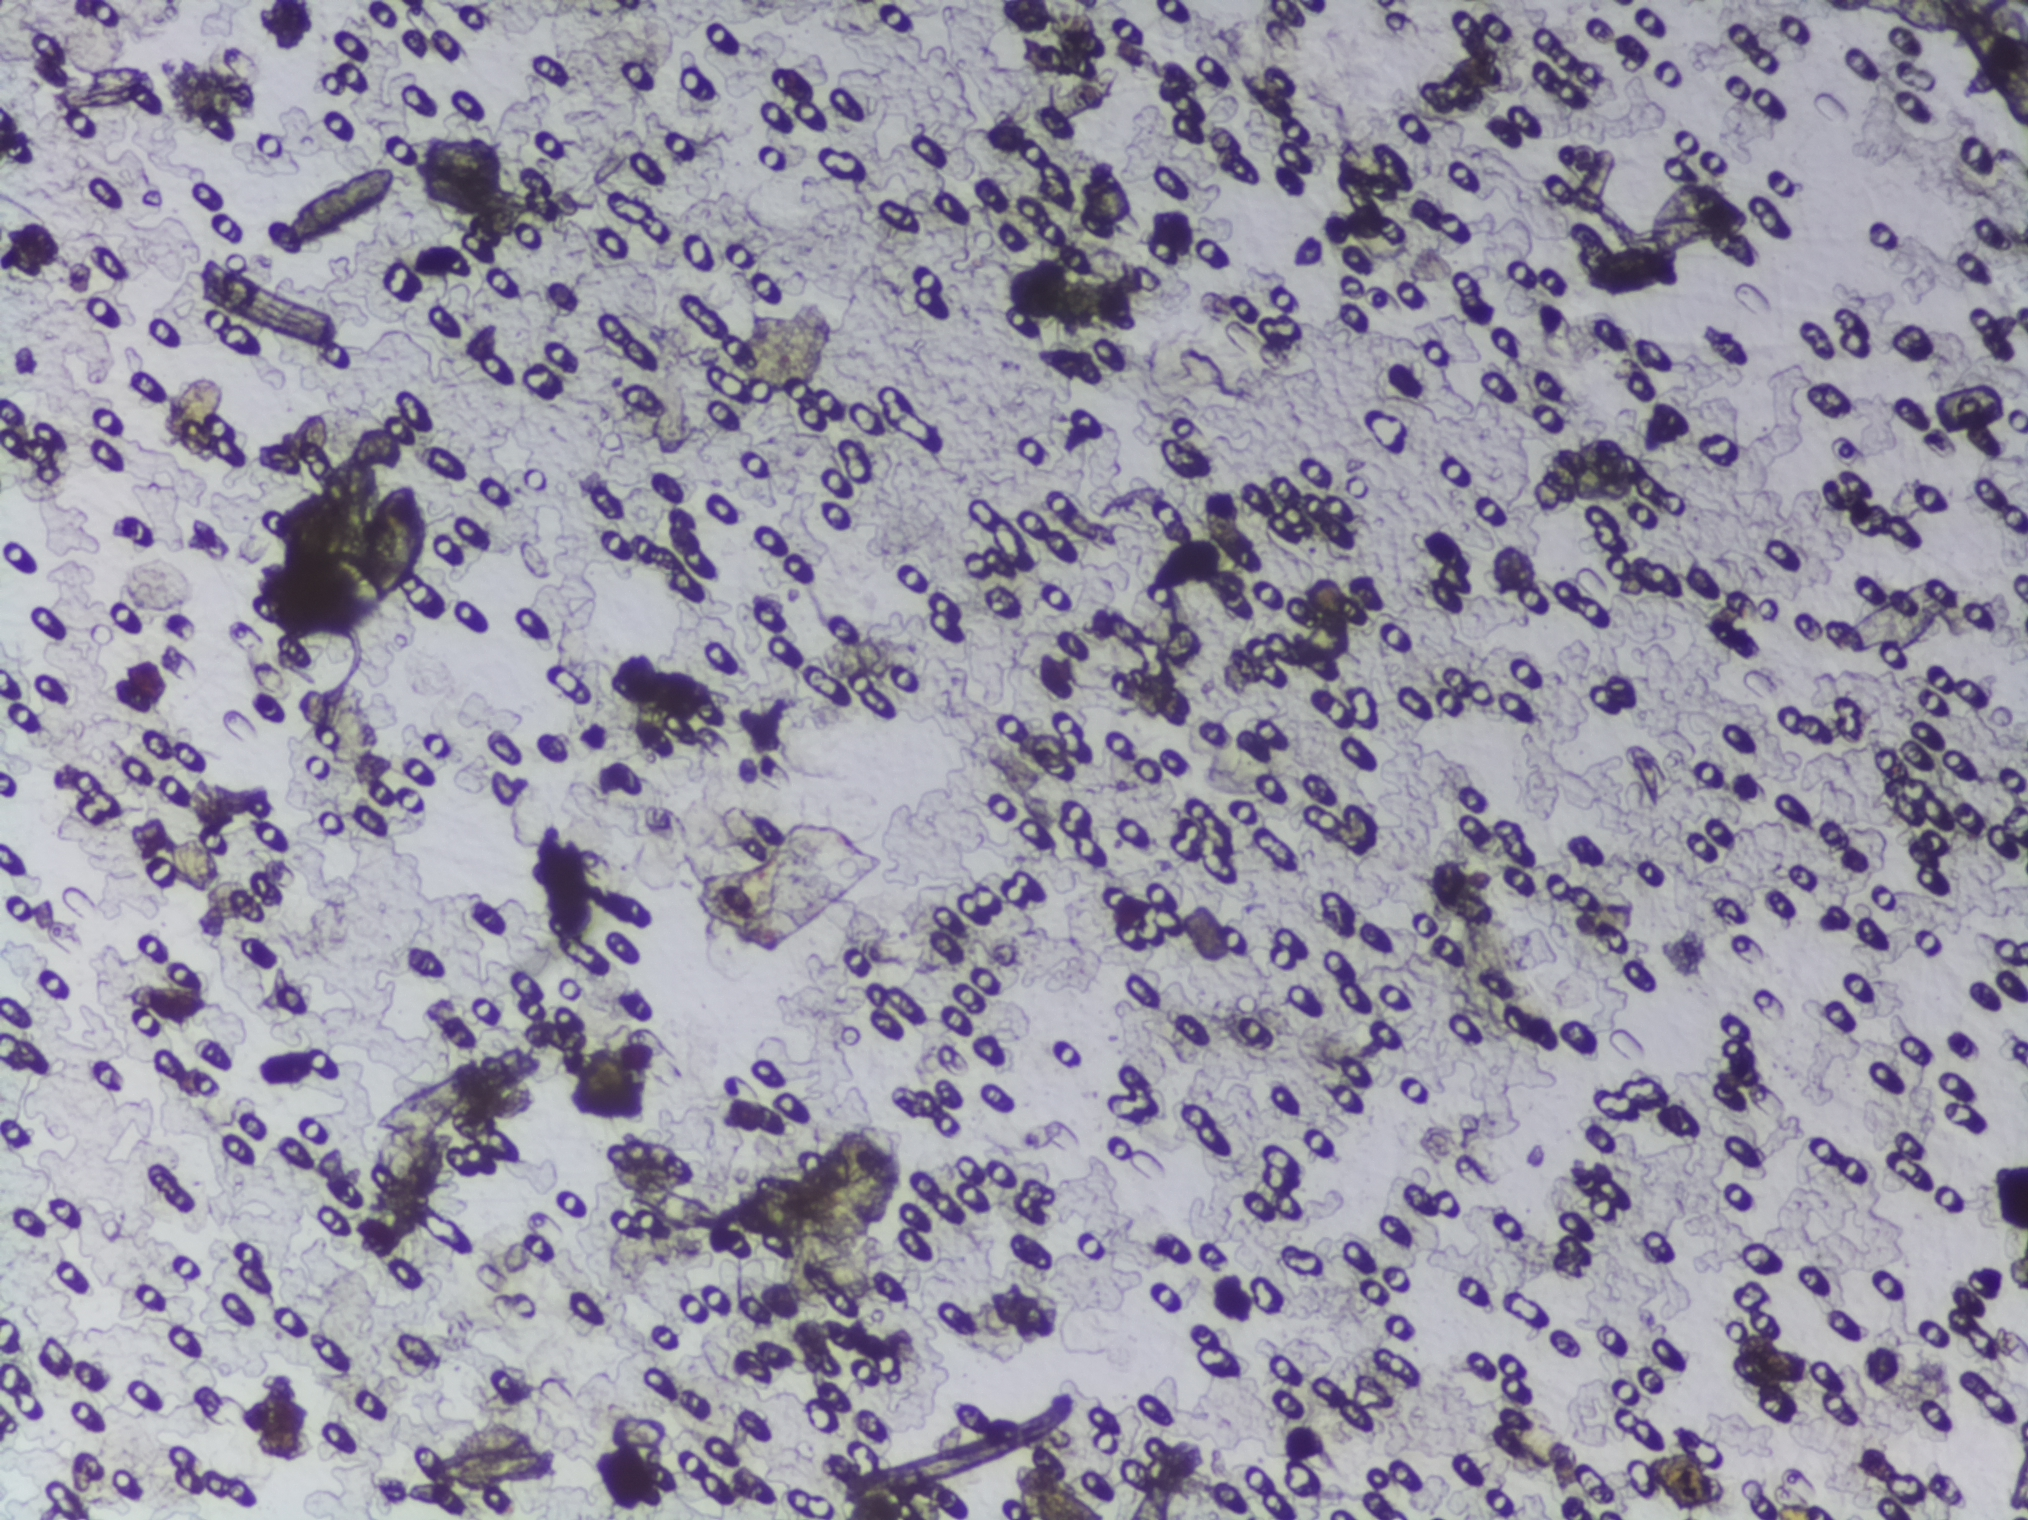
Urine filter membrane photographed through a 4× microscope objective.
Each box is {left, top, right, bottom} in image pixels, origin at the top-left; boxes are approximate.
Findings: one area outlined as Schistosoma eggs. Location: {358, 482, 429, 606}. Marked pixels, not the box around them: about 0.2% of the image. An outlined area can hold more than one egg.